Urine filtration membrane under a 4× objective, photographed by an automated digital microscope.
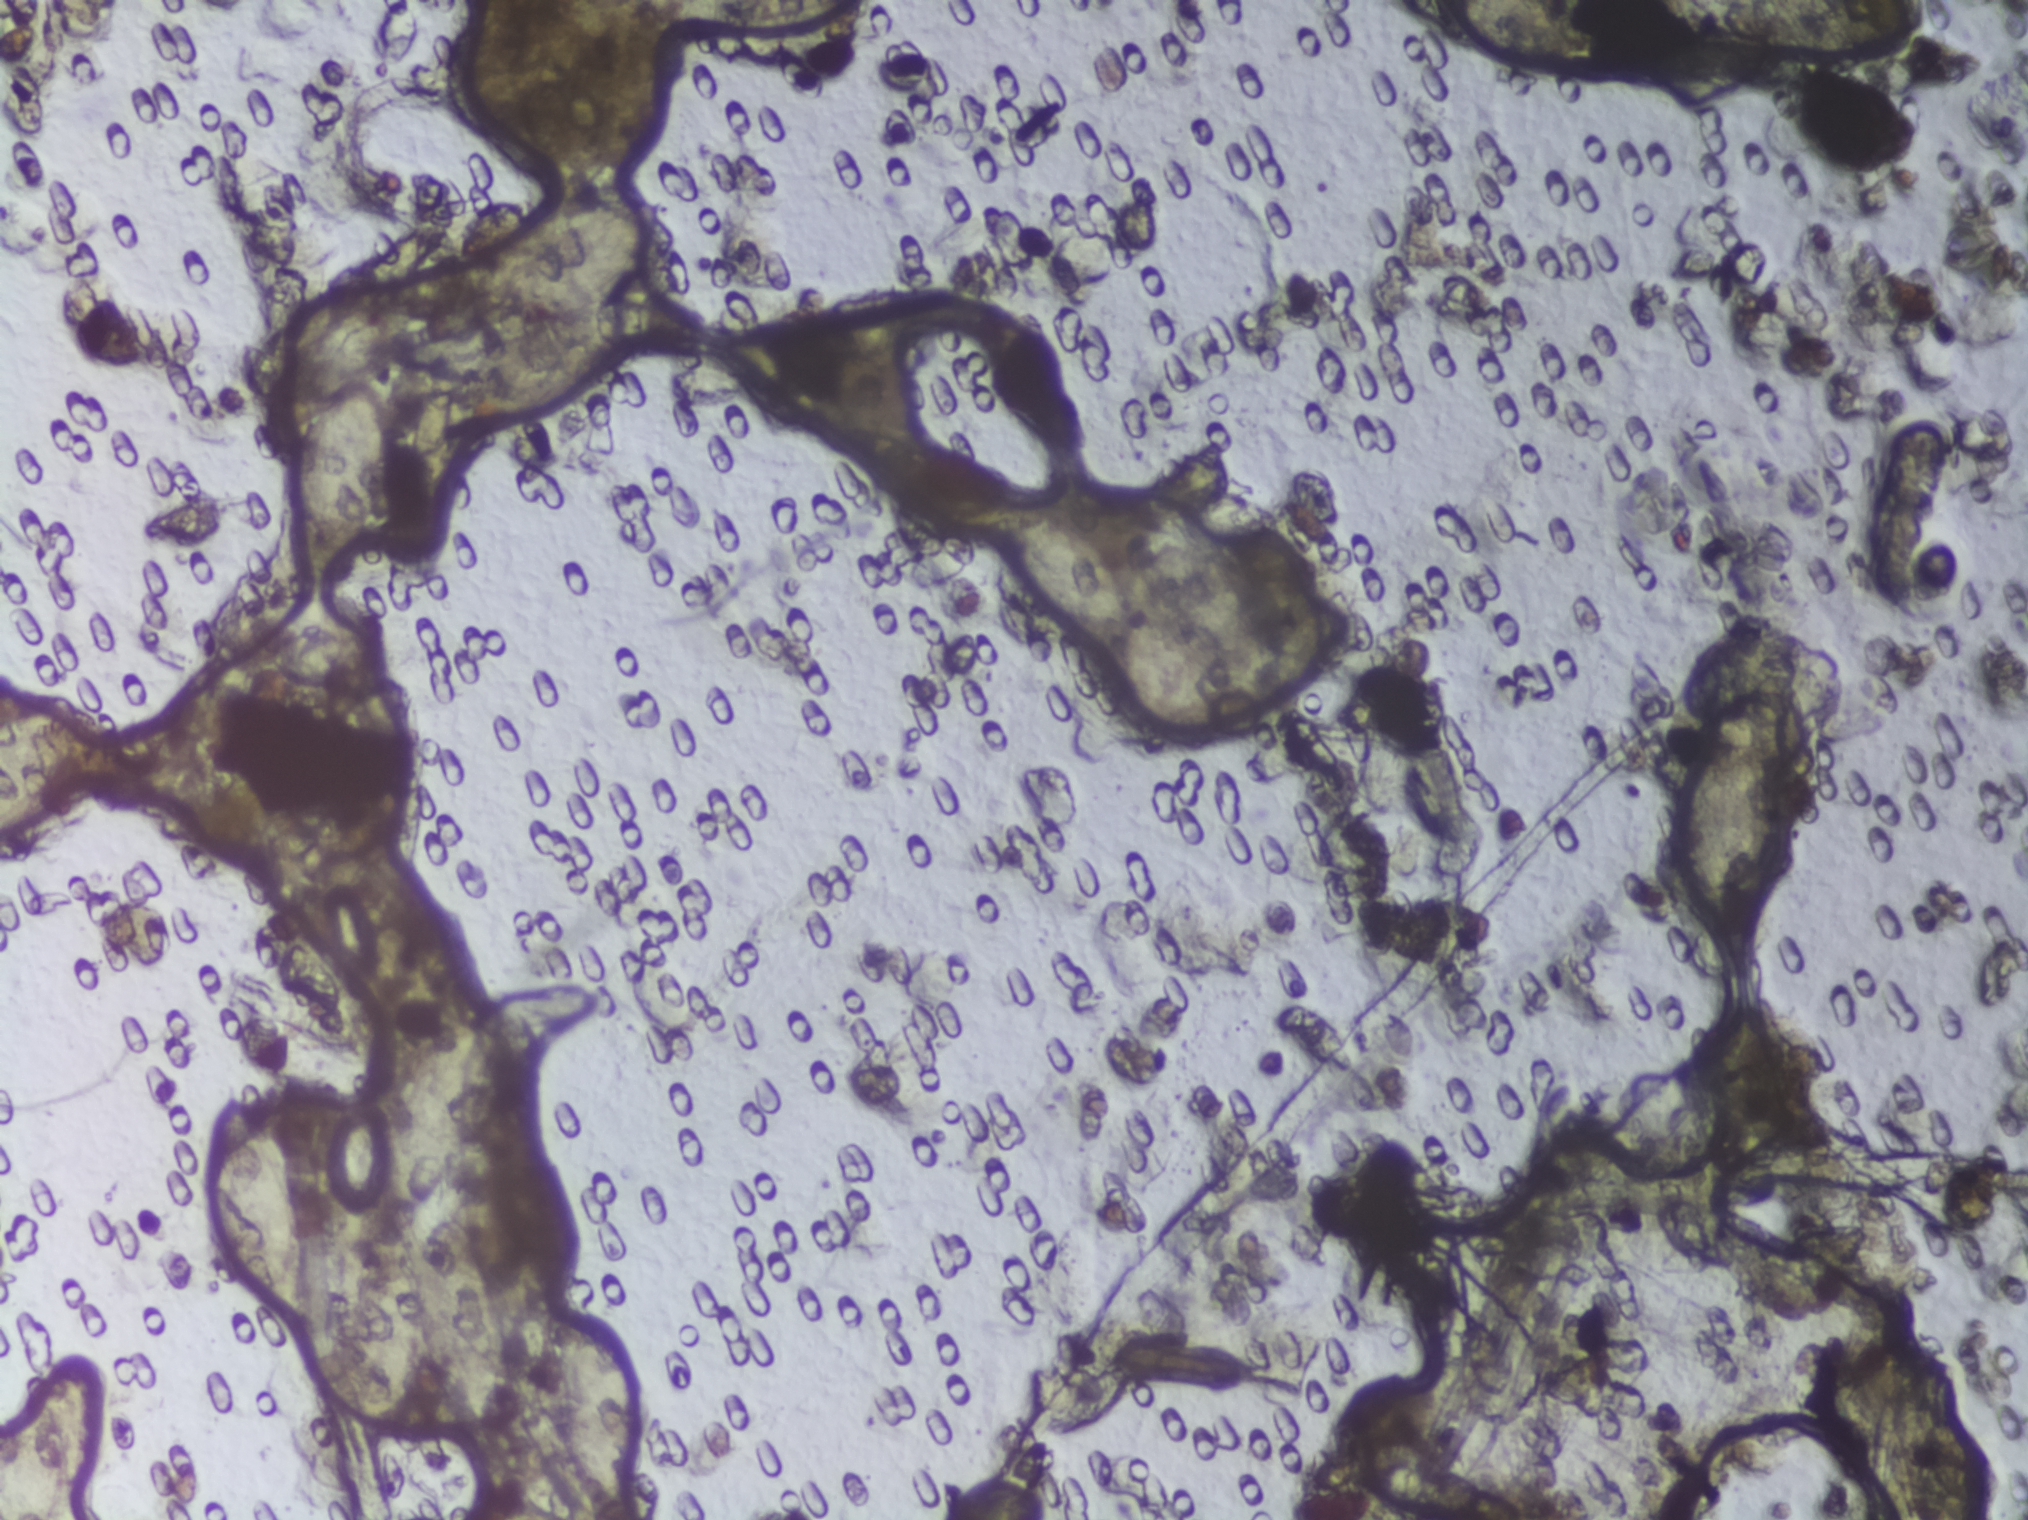
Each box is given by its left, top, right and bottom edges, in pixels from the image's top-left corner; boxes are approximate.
Schistosoma eggs are outlined in the expert annotation at (left=0, top=690, right=92, bottom=845) (reaching the left edge of the frame); (left=0, top=1349, right=115, bottom=1519) (reaching the left and bottom edges of the frame); (left=191, top=1069, right=312, bottom=1314); (left=238, top=283, right=410, bottom=562); (left=319, top=1007, right=516, bottom=1428) (a cluster of eggs); (left=453, top=324, right=633, bottom=421); (left=467, top=196, right=673, bottom=299); (left=543, top=1299, right=654, bottom=1514); (left=983, top=496, right=1138, bottom=637); (left=1432, top=0, right=1632, bottom=82) (reaching the top edge of the frame); (left=1655, top=722, right=1790, bottom=956); (left=1707, top=0, right=1927, bottom=59) (reaching the top edge of the frame). An outlined area can hold more than one egg.